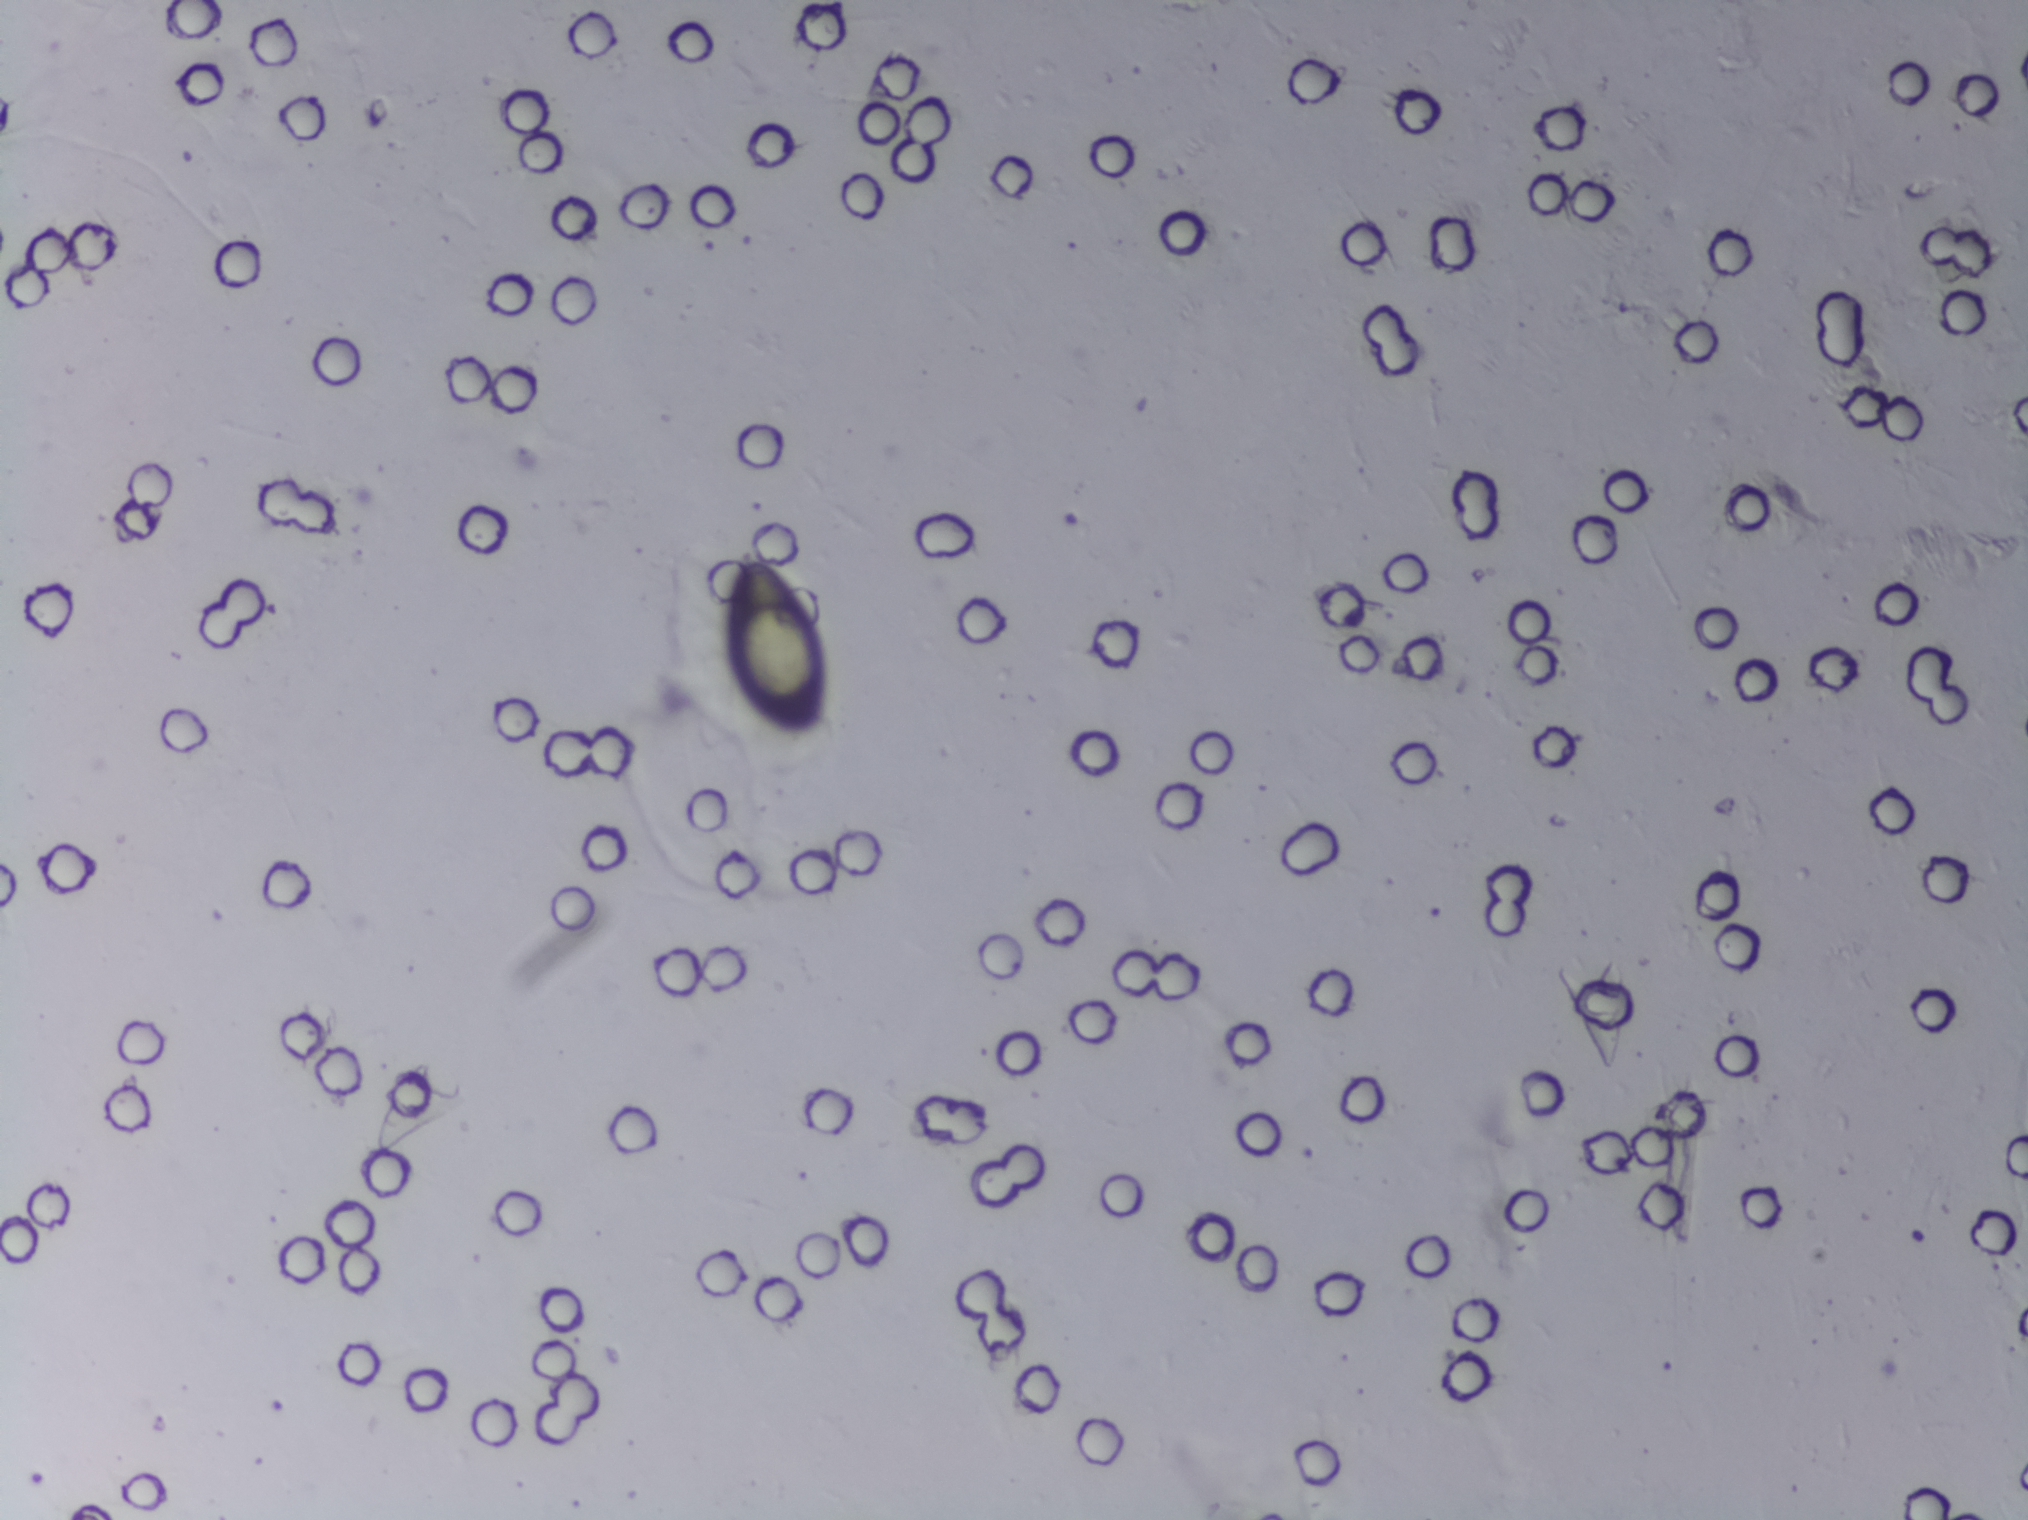
Photograph from an automated digital microscope: urine filter membrane, 4× objective.
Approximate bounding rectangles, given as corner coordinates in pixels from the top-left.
Outlined Schistosoma egg areas:
1. (x1=725, y1=551, x2=825, y2=740)
An outlined area can hold more than one egg.